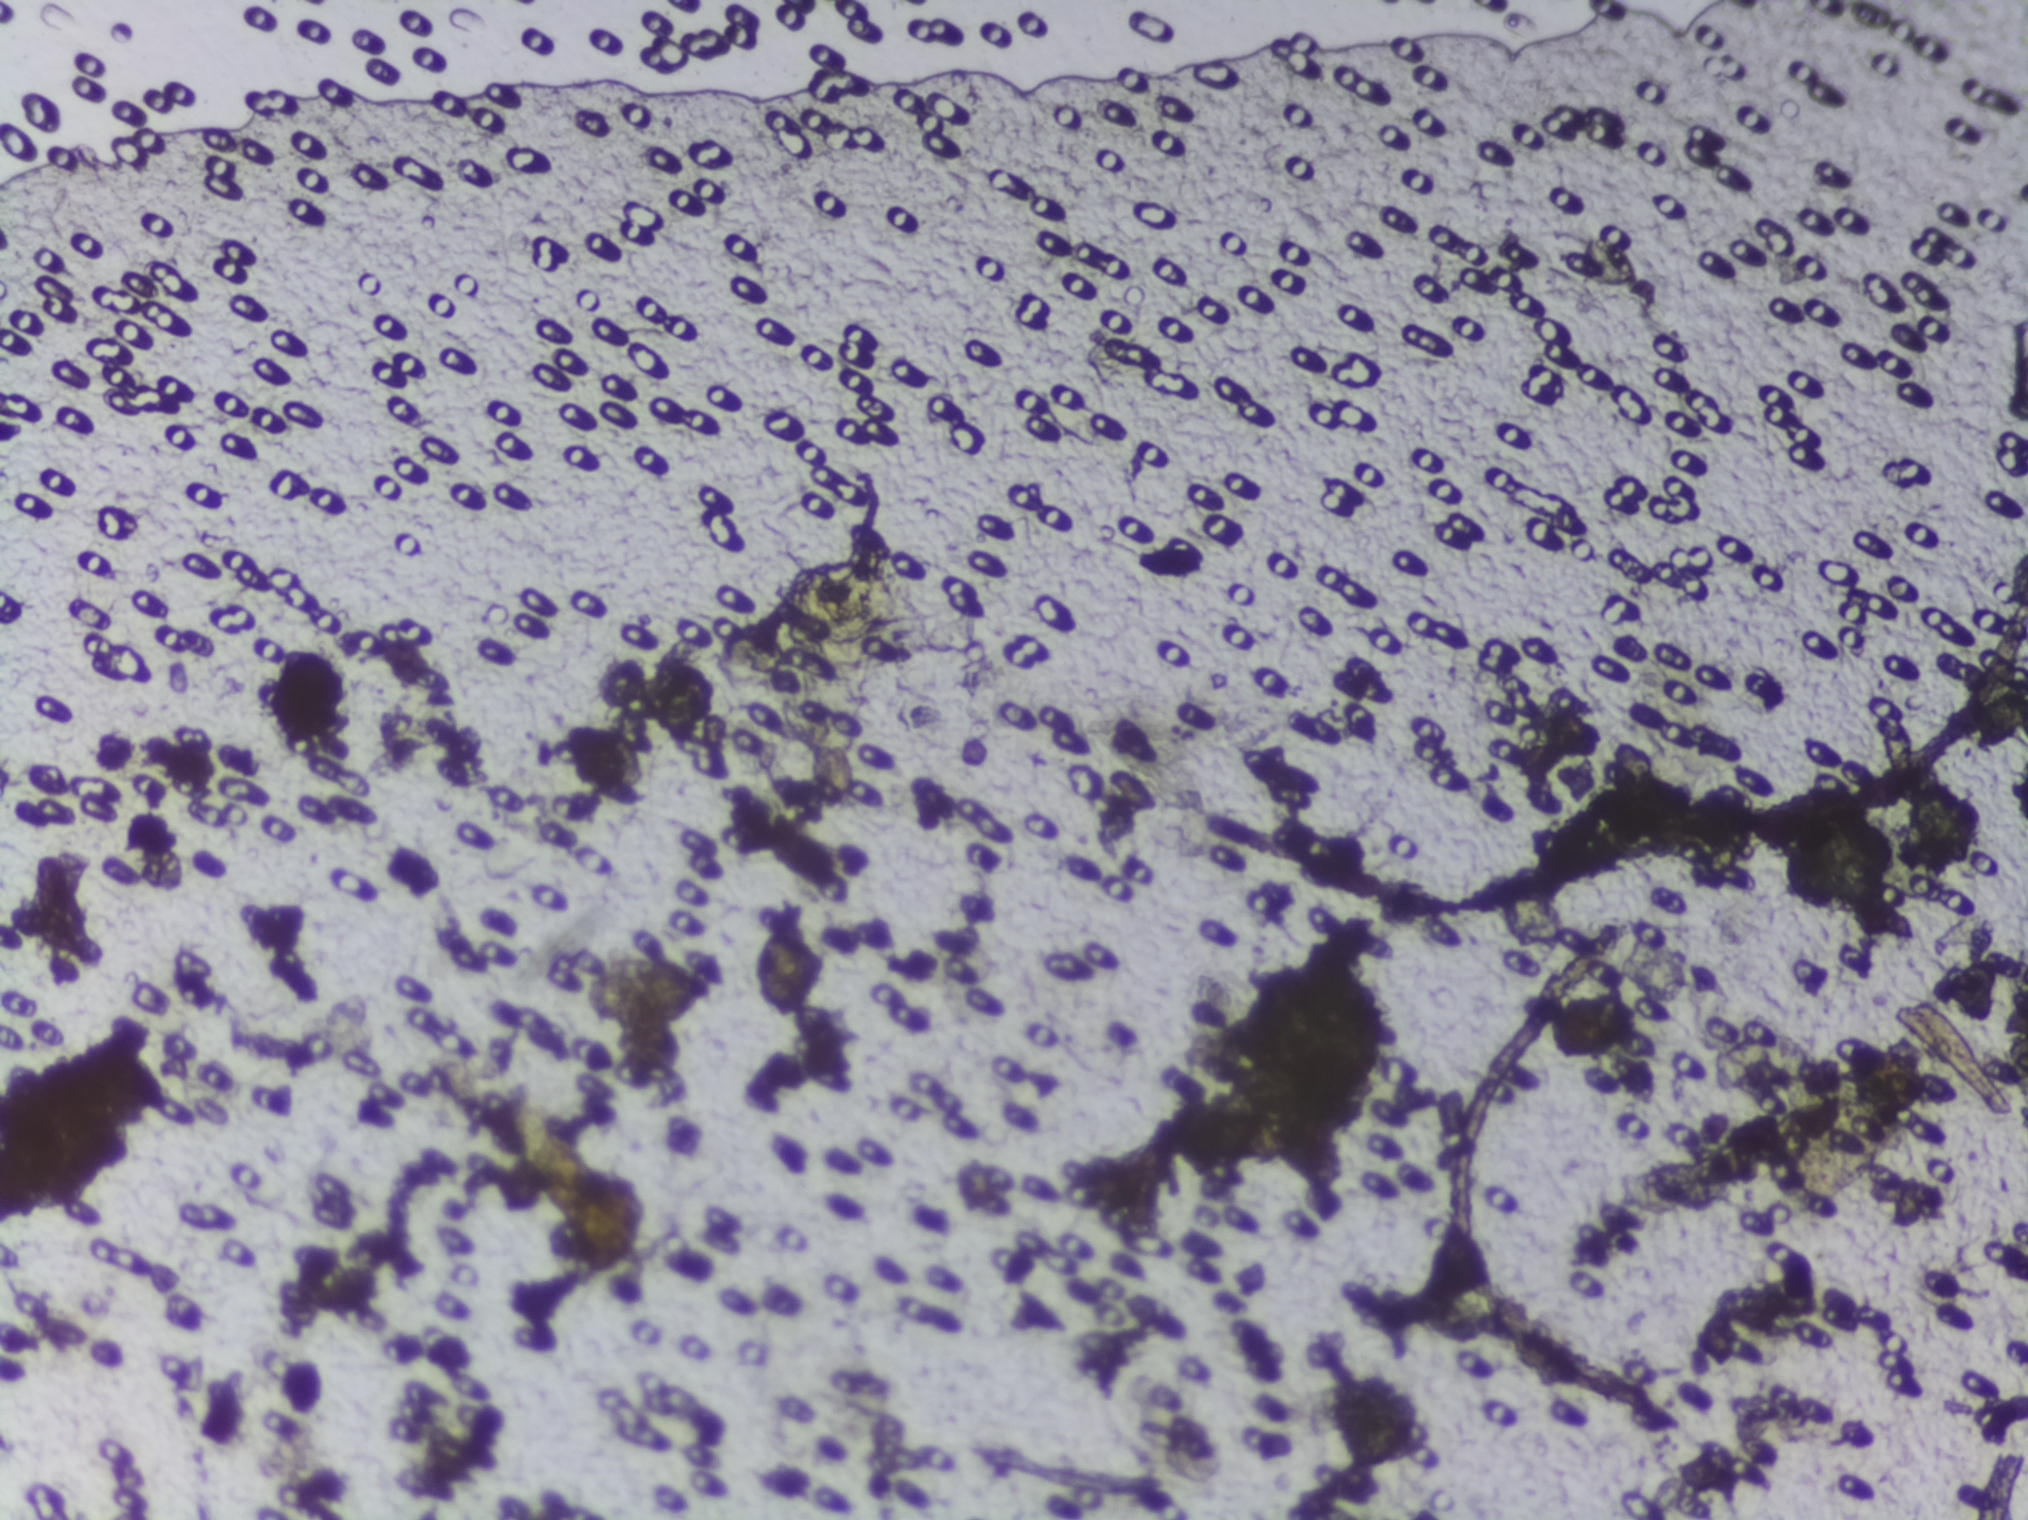
Urine filter membrane photographed through a 4× microscope objective.
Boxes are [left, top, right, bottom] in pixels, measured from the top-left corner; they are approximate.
No Schistosoma egg is outlined in this image's expert annotation.